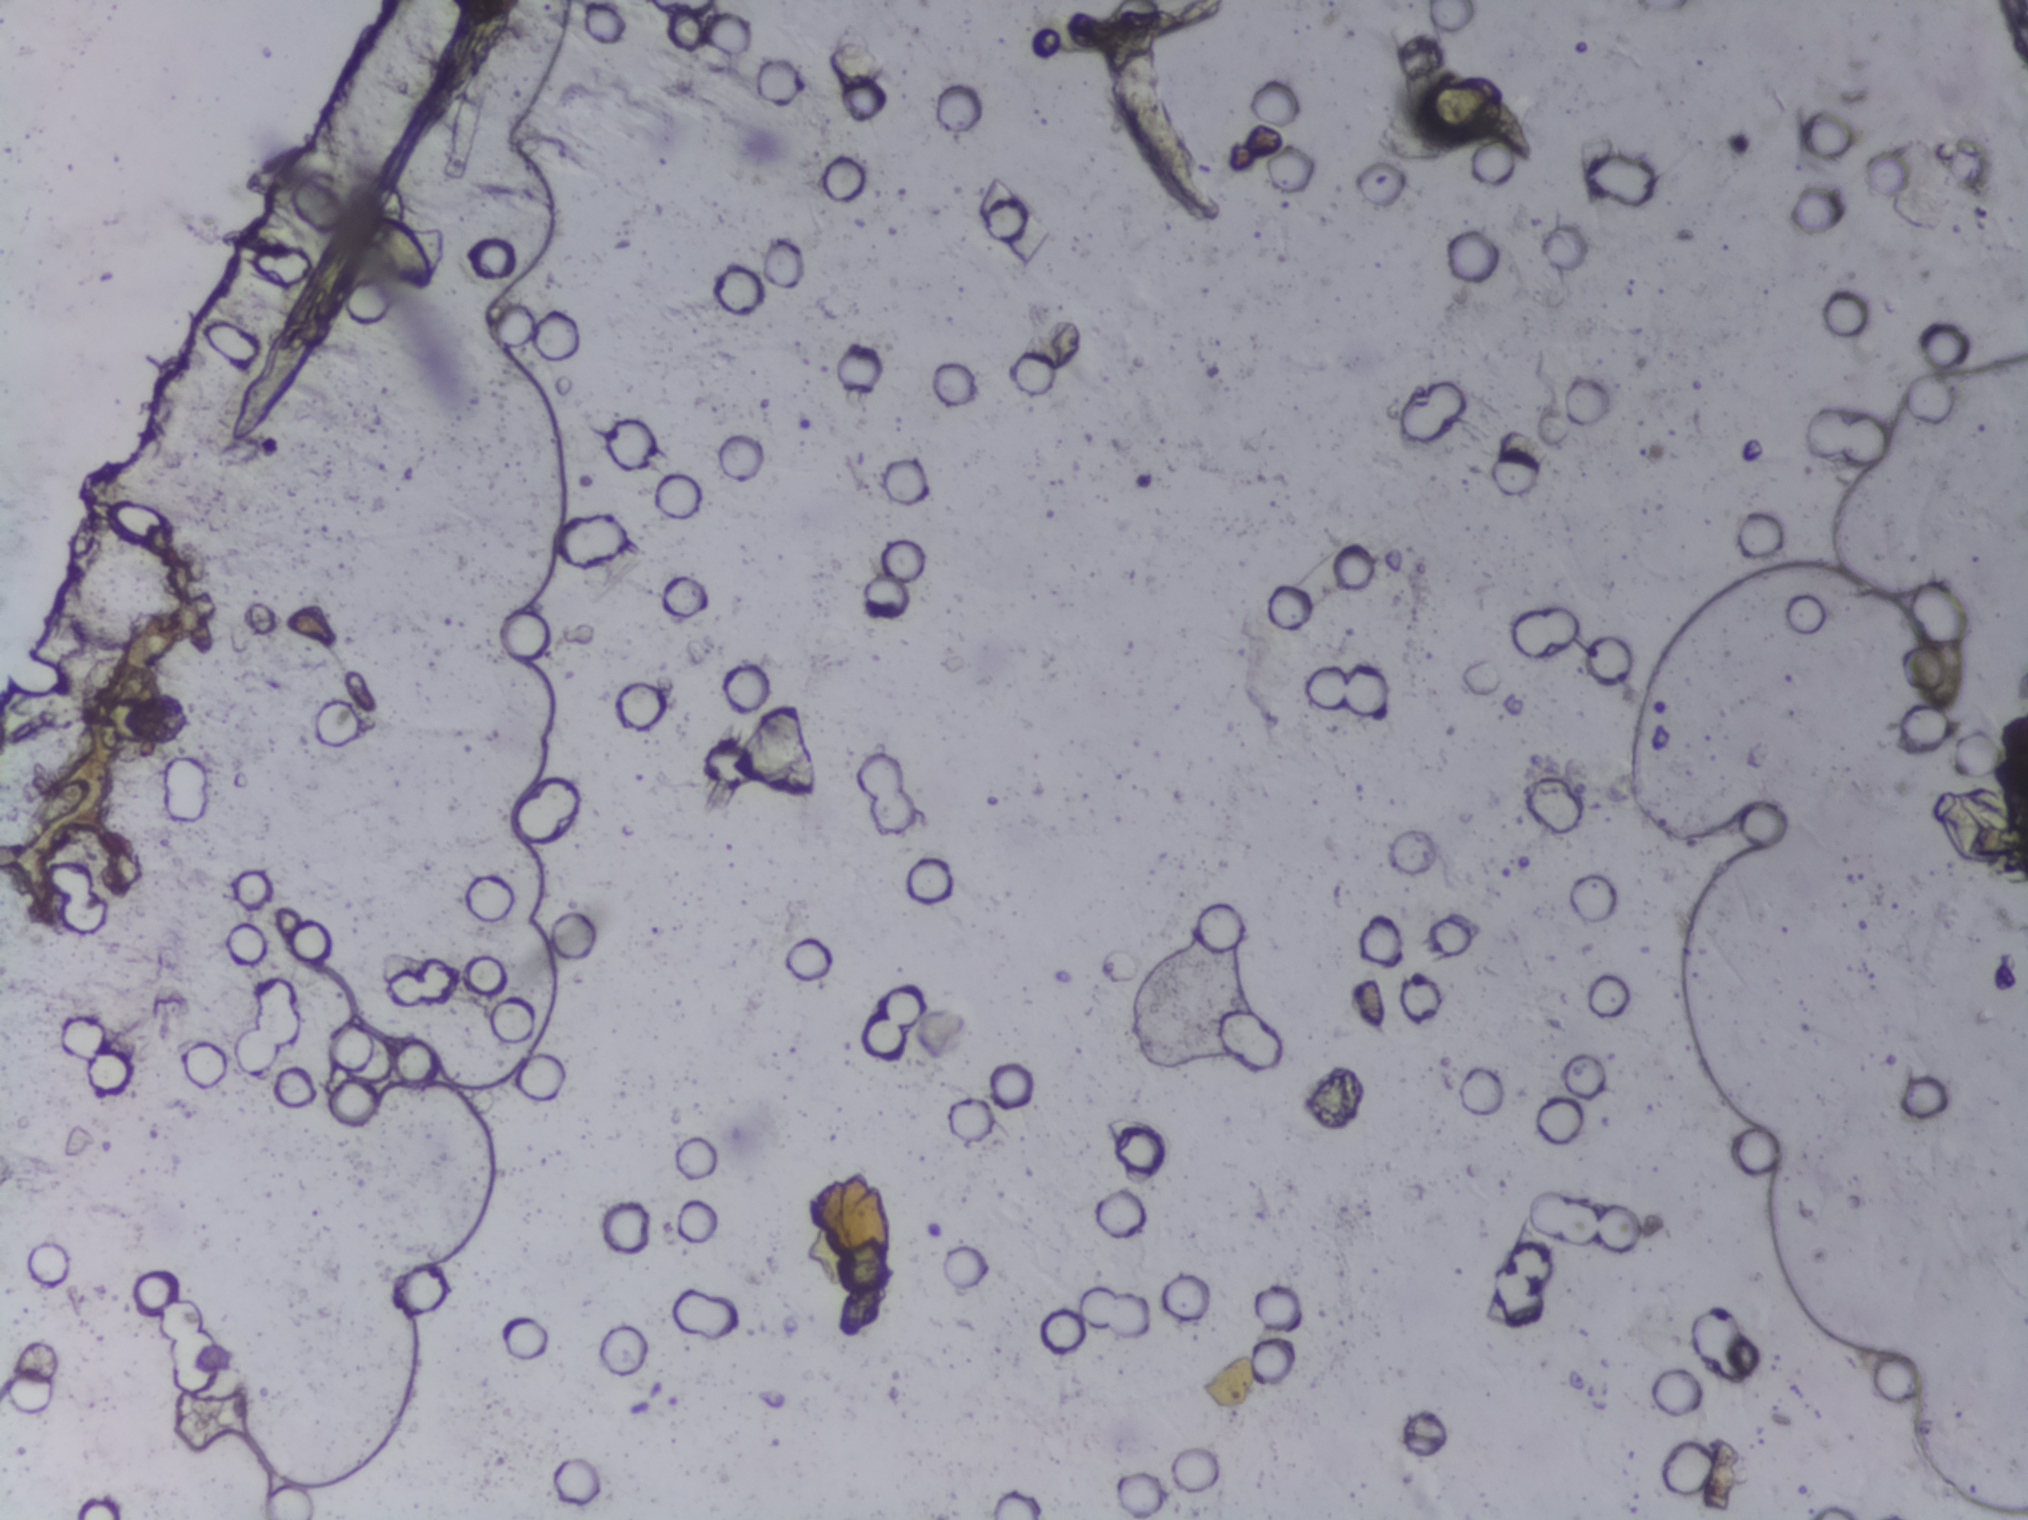
Microscope photograph (4× objective) of a membrane that a urine sample was filtered through. Field of view: about 1.5 mm wide and 1.1 mm high.
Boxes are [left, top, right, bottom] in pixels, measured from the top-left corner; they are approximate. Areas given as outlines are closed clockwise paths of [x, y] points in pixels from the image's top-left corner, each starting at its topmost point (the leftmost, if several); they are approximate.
The expert annotation outlines no Schistosoma egg in this image.